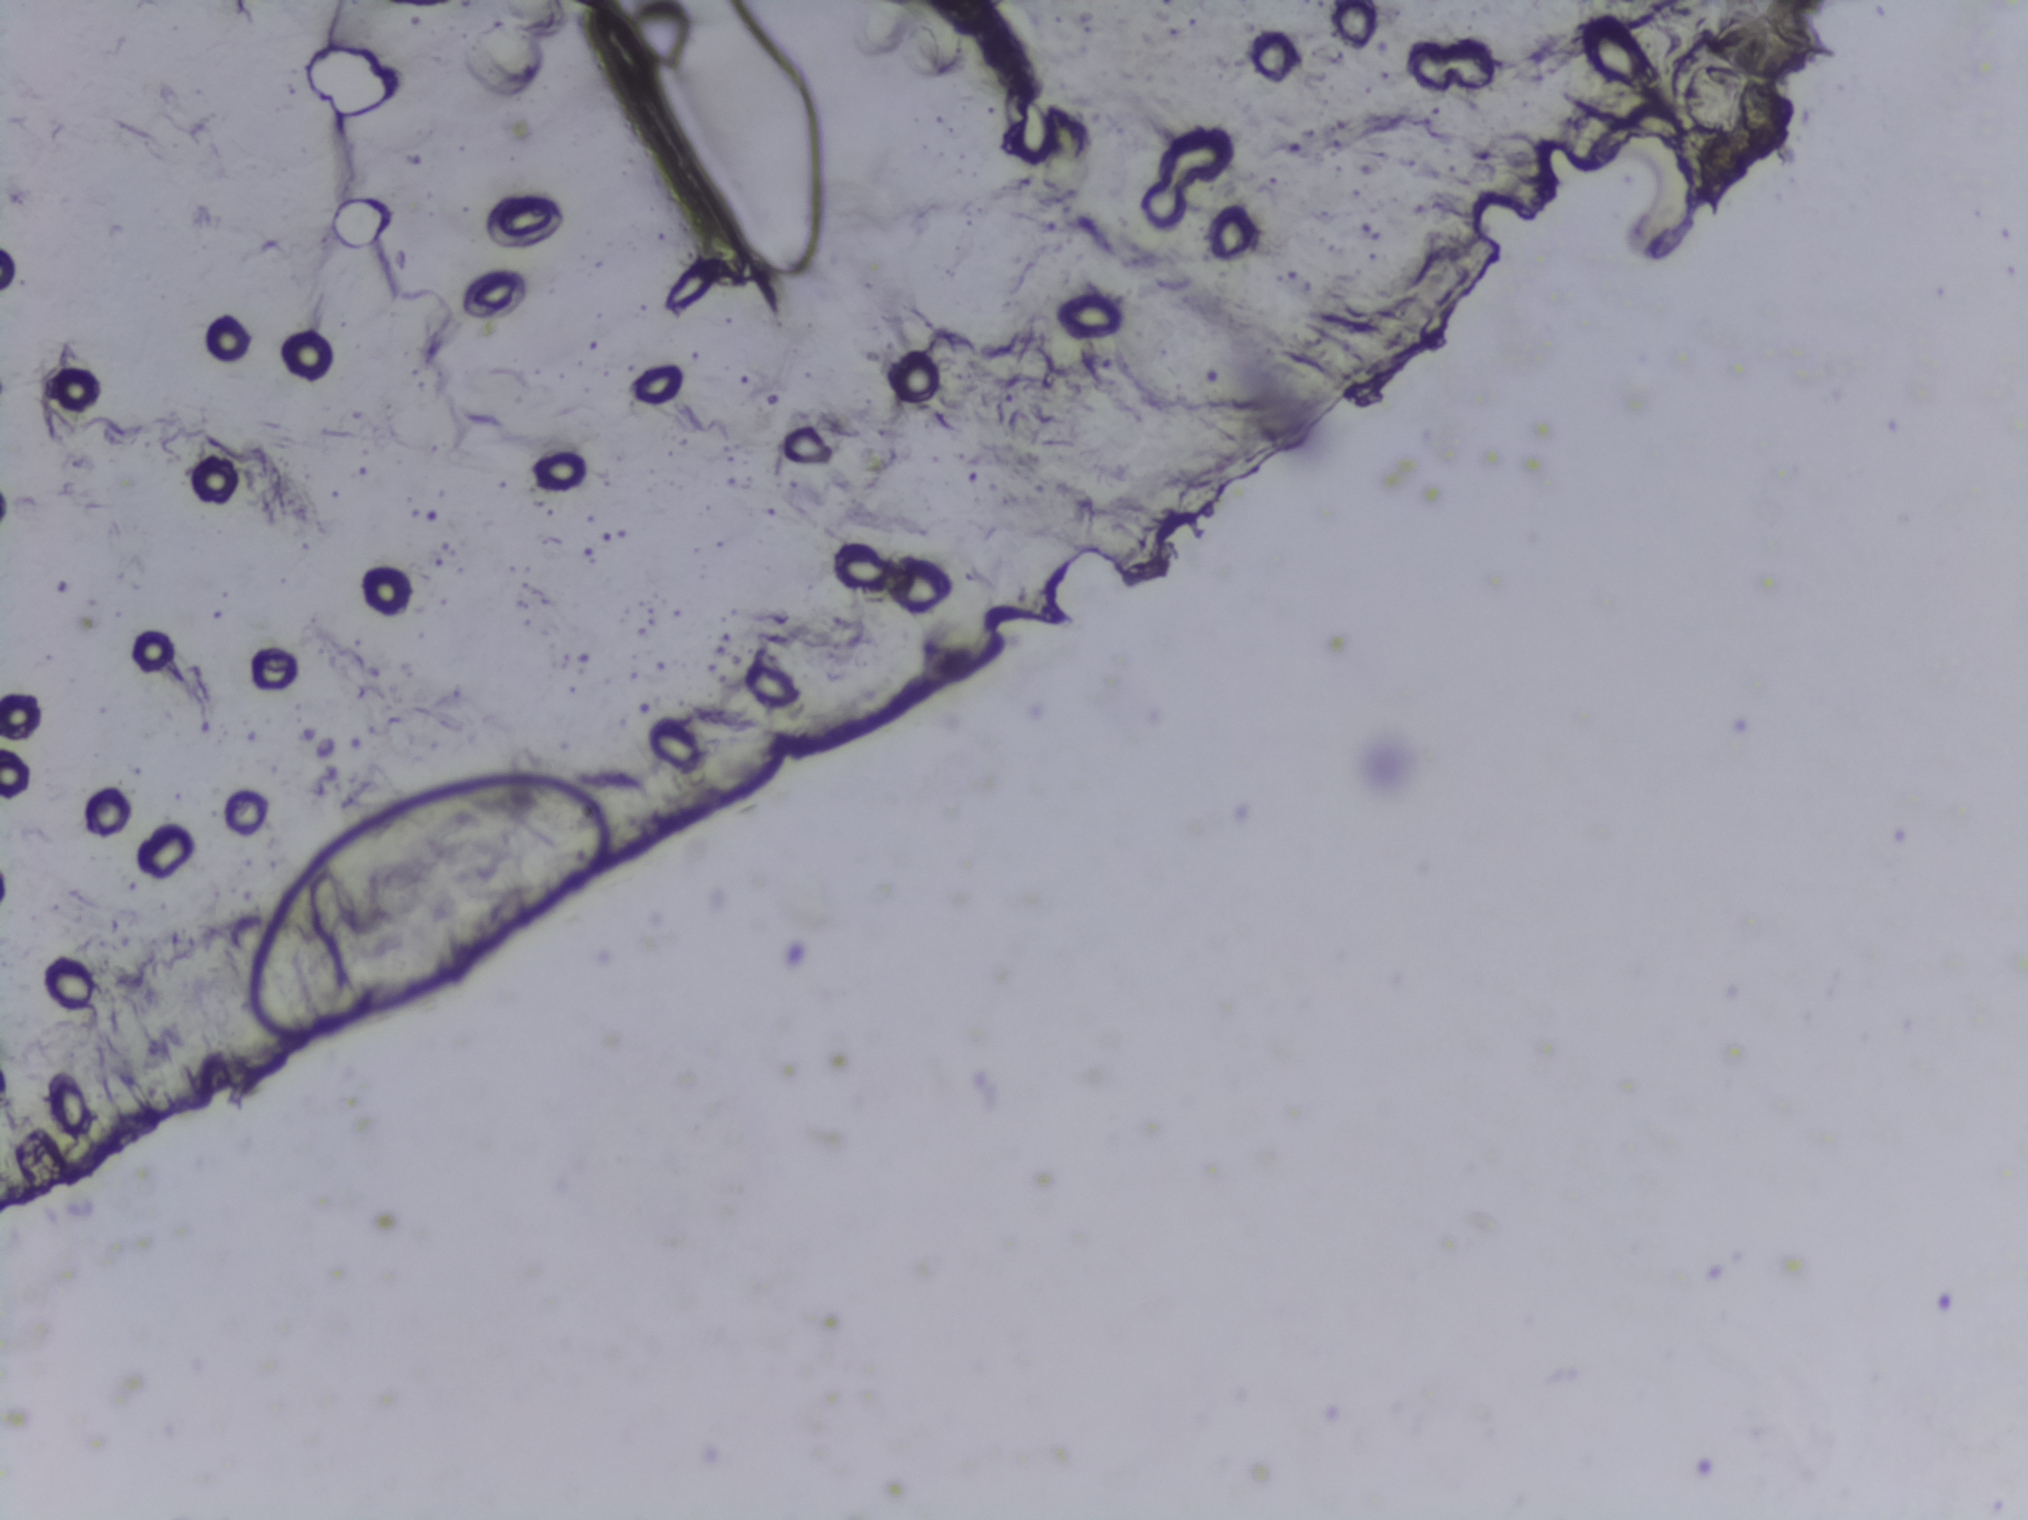
Microscope photograph (4× objective) of a membrane that a urine sample was filtered through.
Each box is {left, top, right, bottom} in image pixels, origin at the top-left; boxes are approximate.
No Schistosoma egg is outlined in this image's expert annotation.